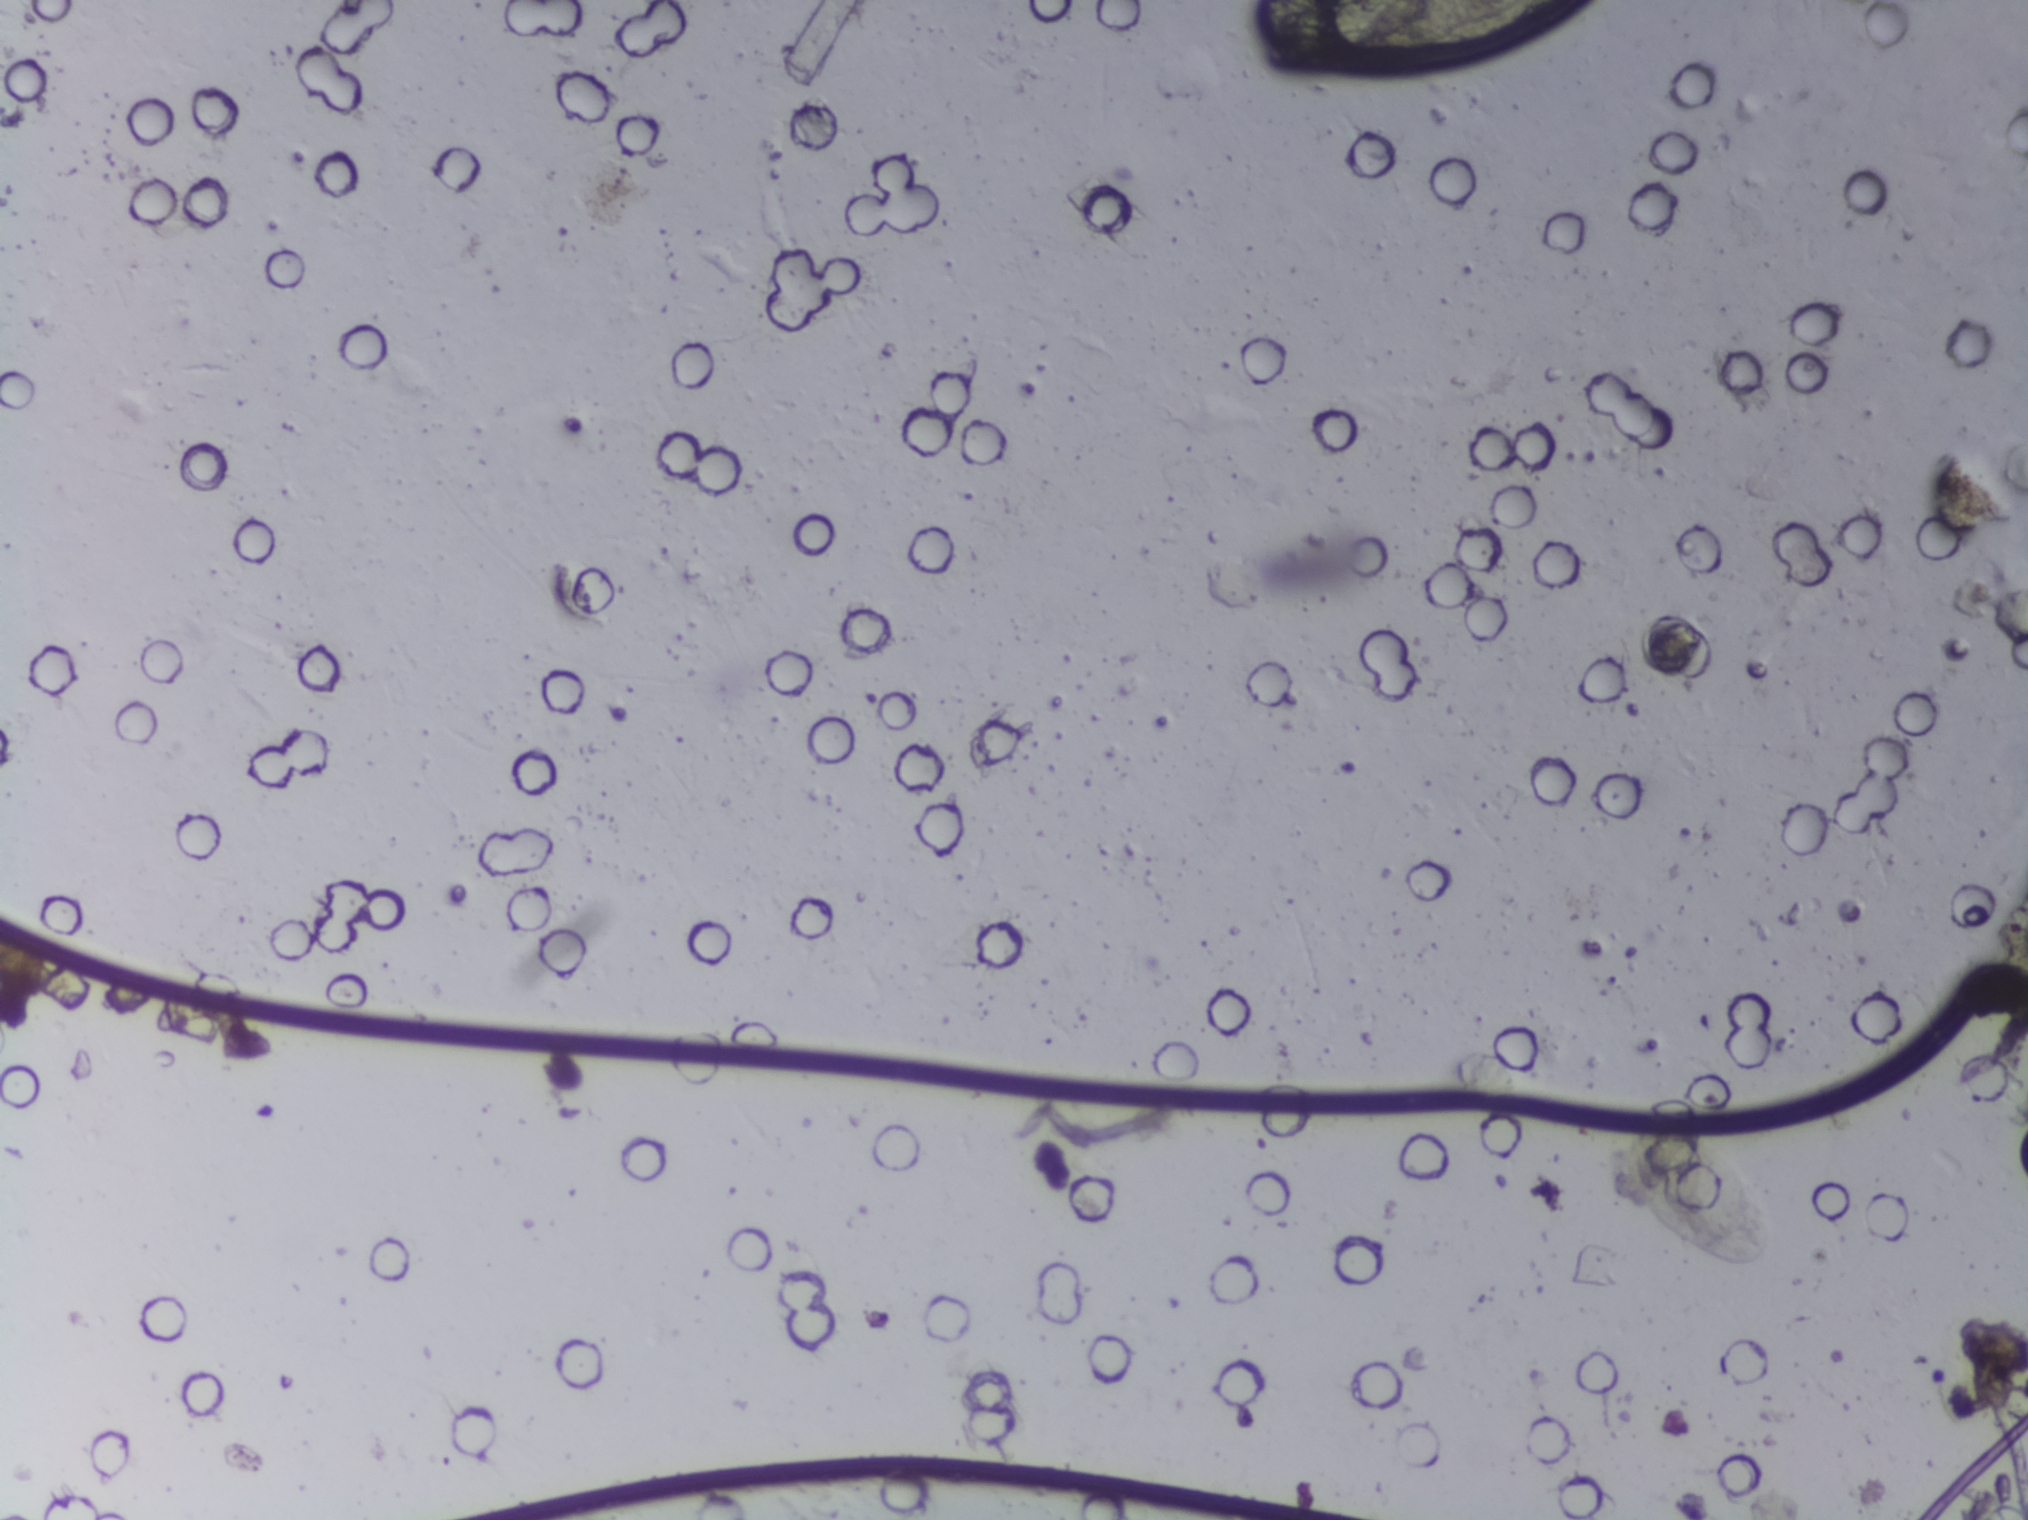
Urine filter membrane photographed through a 4× microscope objective.
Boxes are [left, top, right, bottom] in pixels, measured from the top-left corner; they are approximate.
Outlined Schistosoma egg areas:
1. [1620, 1122, 1772, 1270]
An outlined area can hold more than one egg.